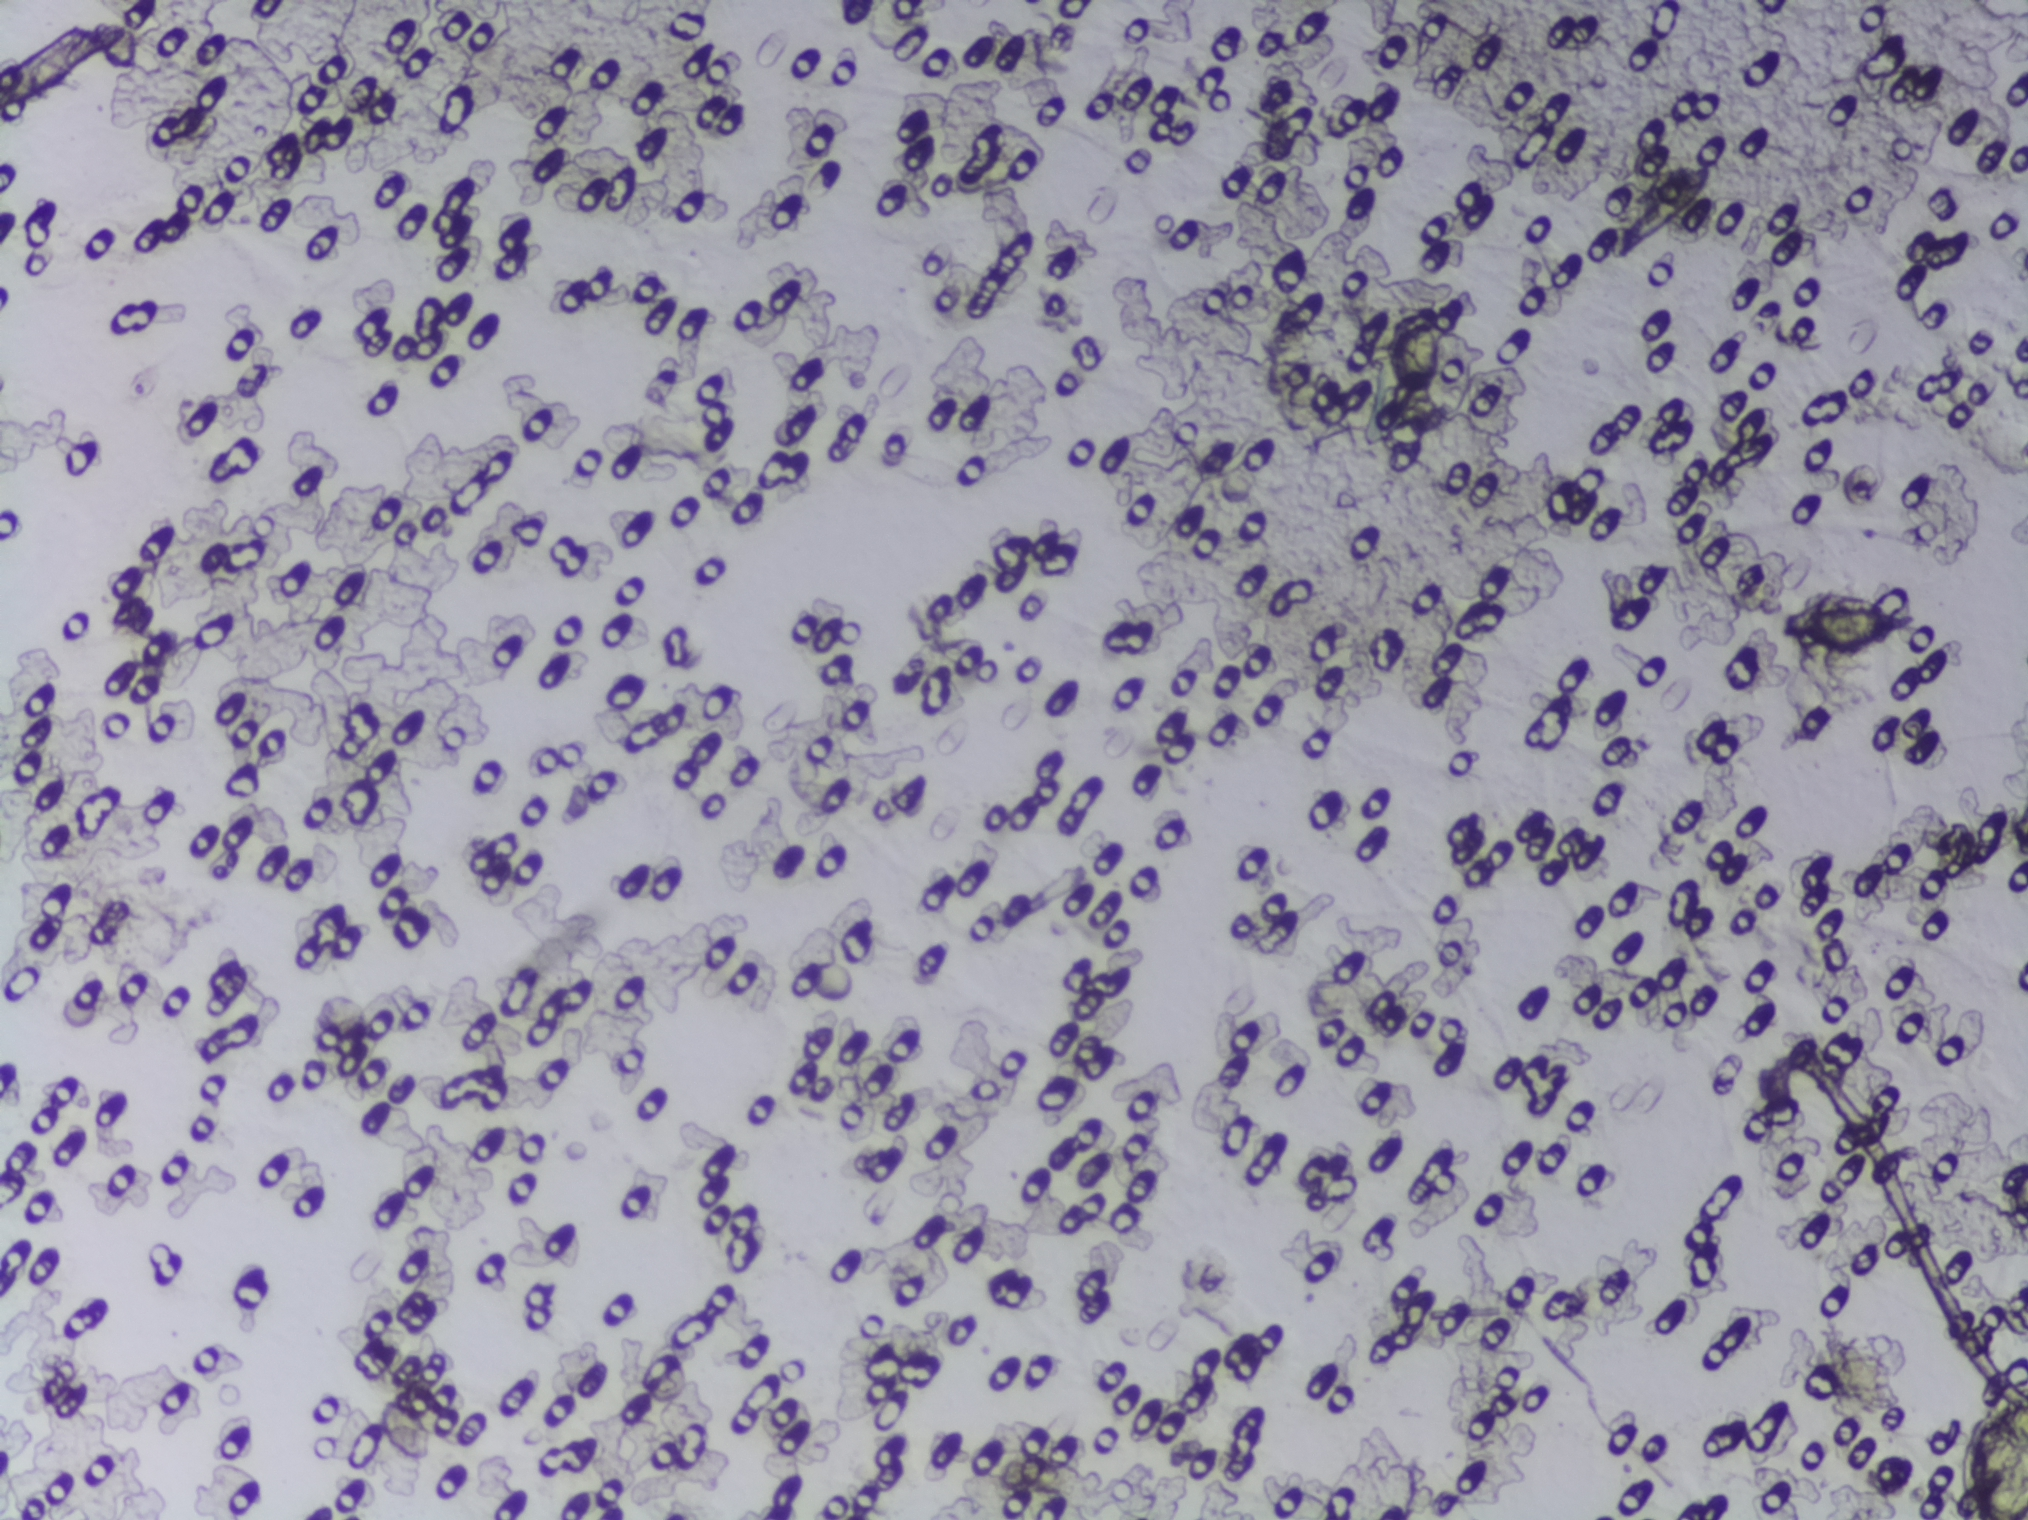
Microscope photograph (4× objective) of a membrane that a urine sample was filtered through.
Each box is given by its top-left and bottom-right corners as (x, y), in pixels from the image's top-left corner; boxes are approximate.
The expert annotation outlines Schistosoma eggs at top-left (1961, 1386), bottom-right (2027, 1519) (reaching the right and bottom edges of the frame). A single outlined area may contain several eggs.